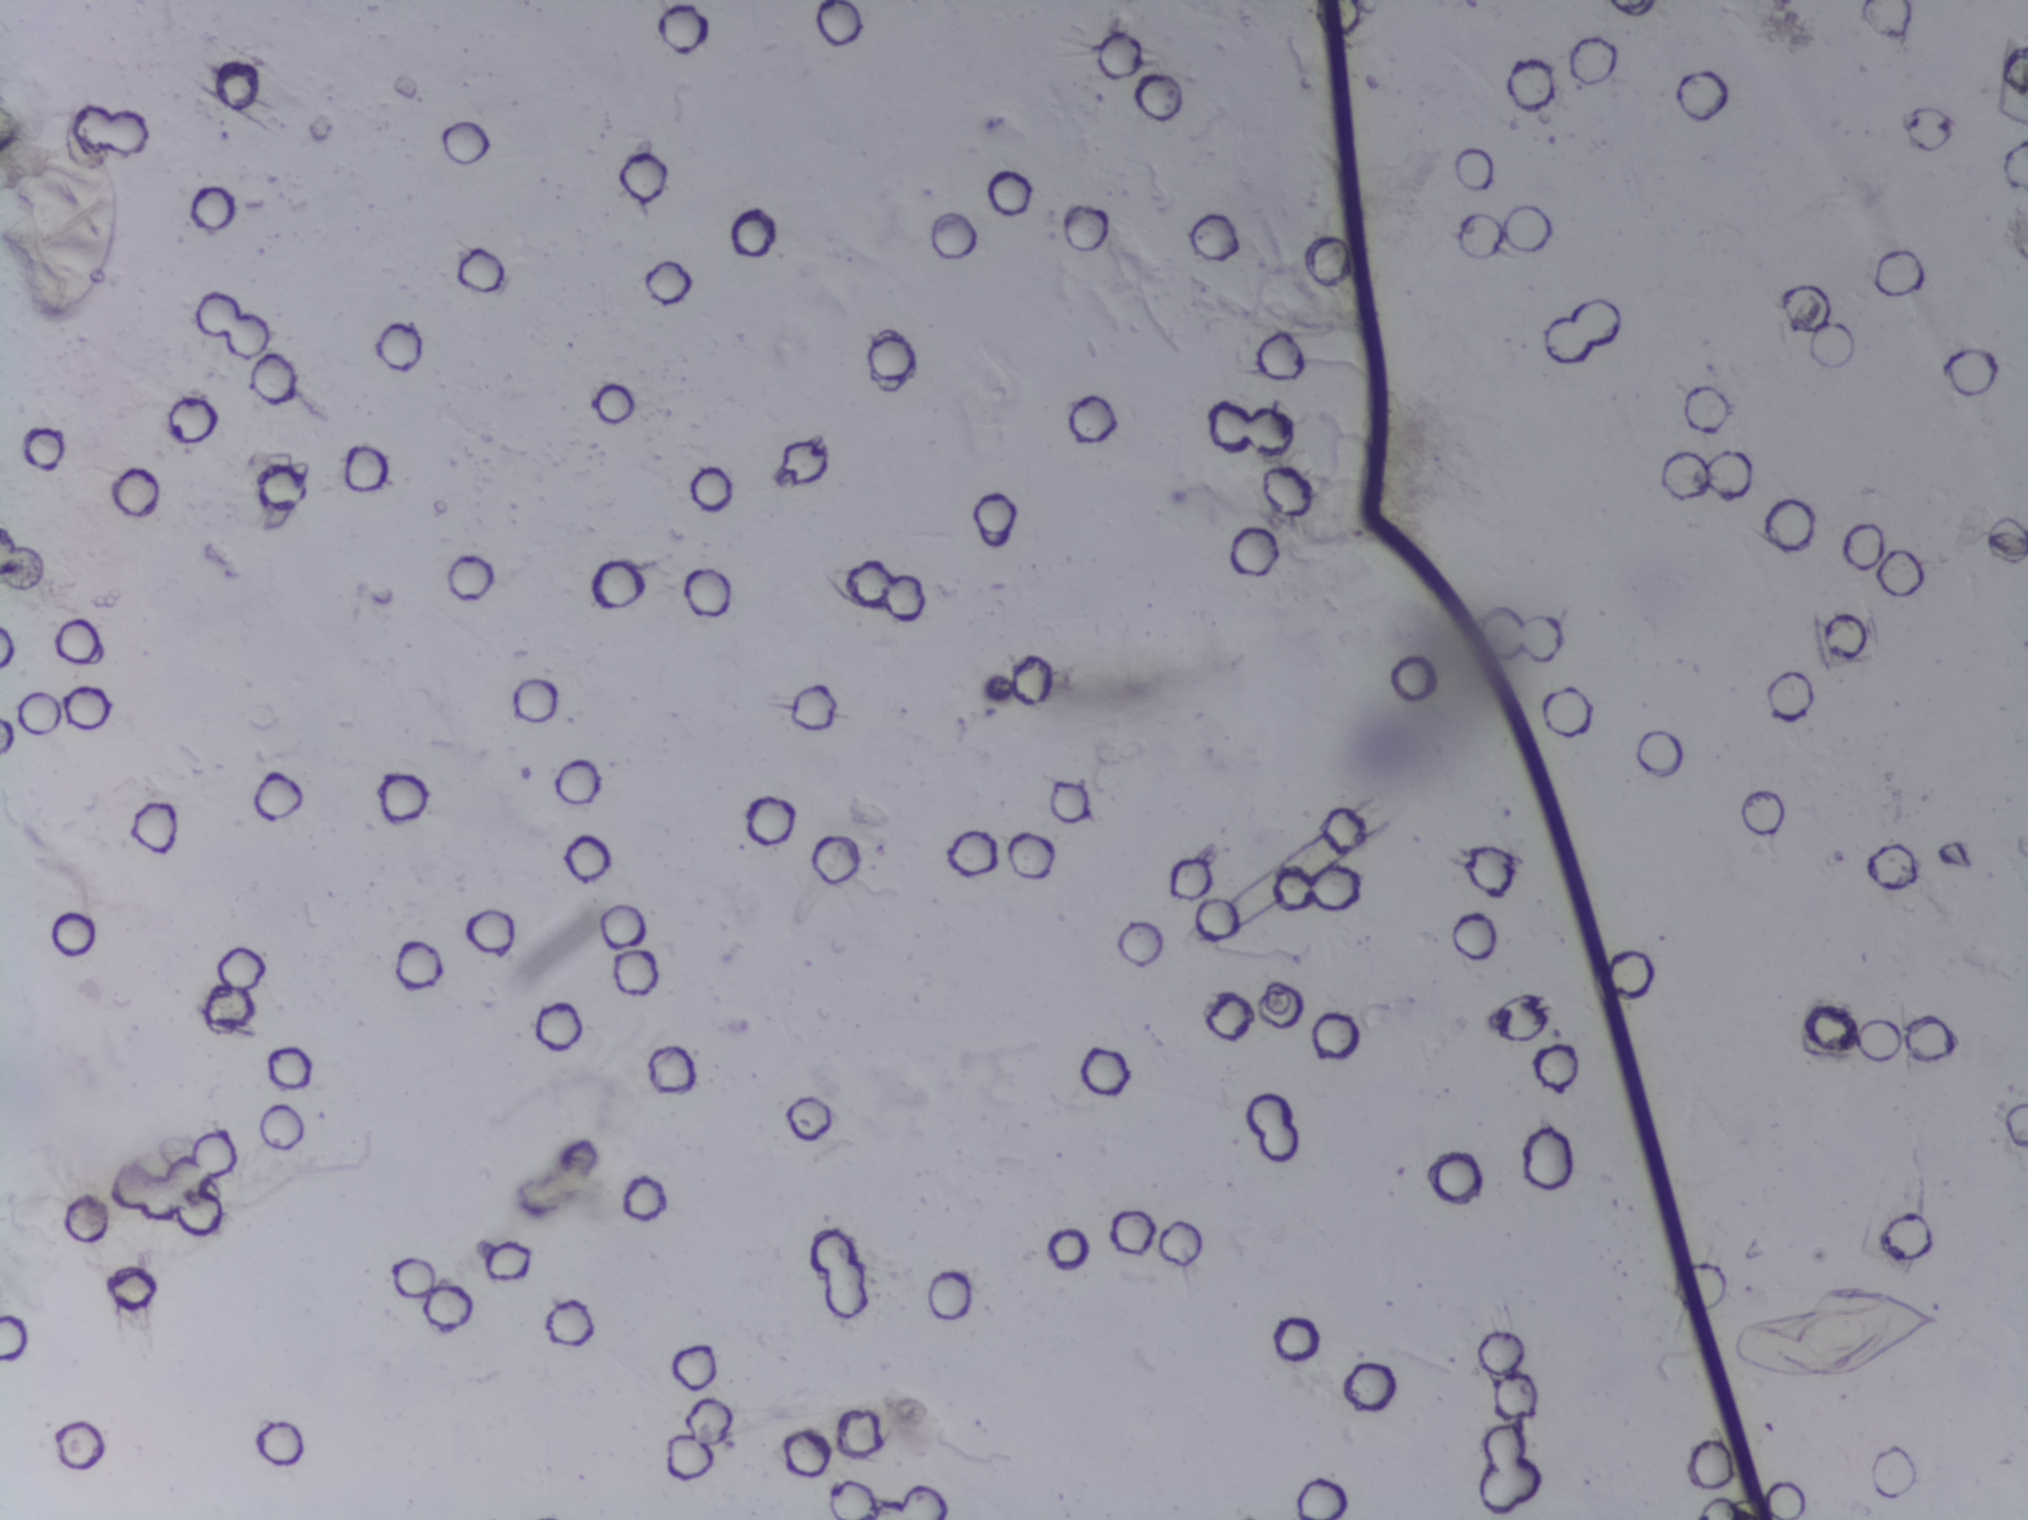
Photograph from an automated digital microscope: urine filter membrane, 4× objective. Field of view: about 1.5 mm wide and 1.1 mm high.
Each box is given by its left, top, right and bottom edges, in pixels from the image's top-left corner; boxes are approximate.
Two areas of this image are outlined as Schistosoma eggs, from left to right: (left=0, top=117, right=129, bottom=322) (reaching the left edge of the frame) and (left=1725, top=1287, right=1943, bottom=1380). The marked pixels themselves, not the boxes around them, cover about 1.1% of the image. An outlined area can hold more than one egg.